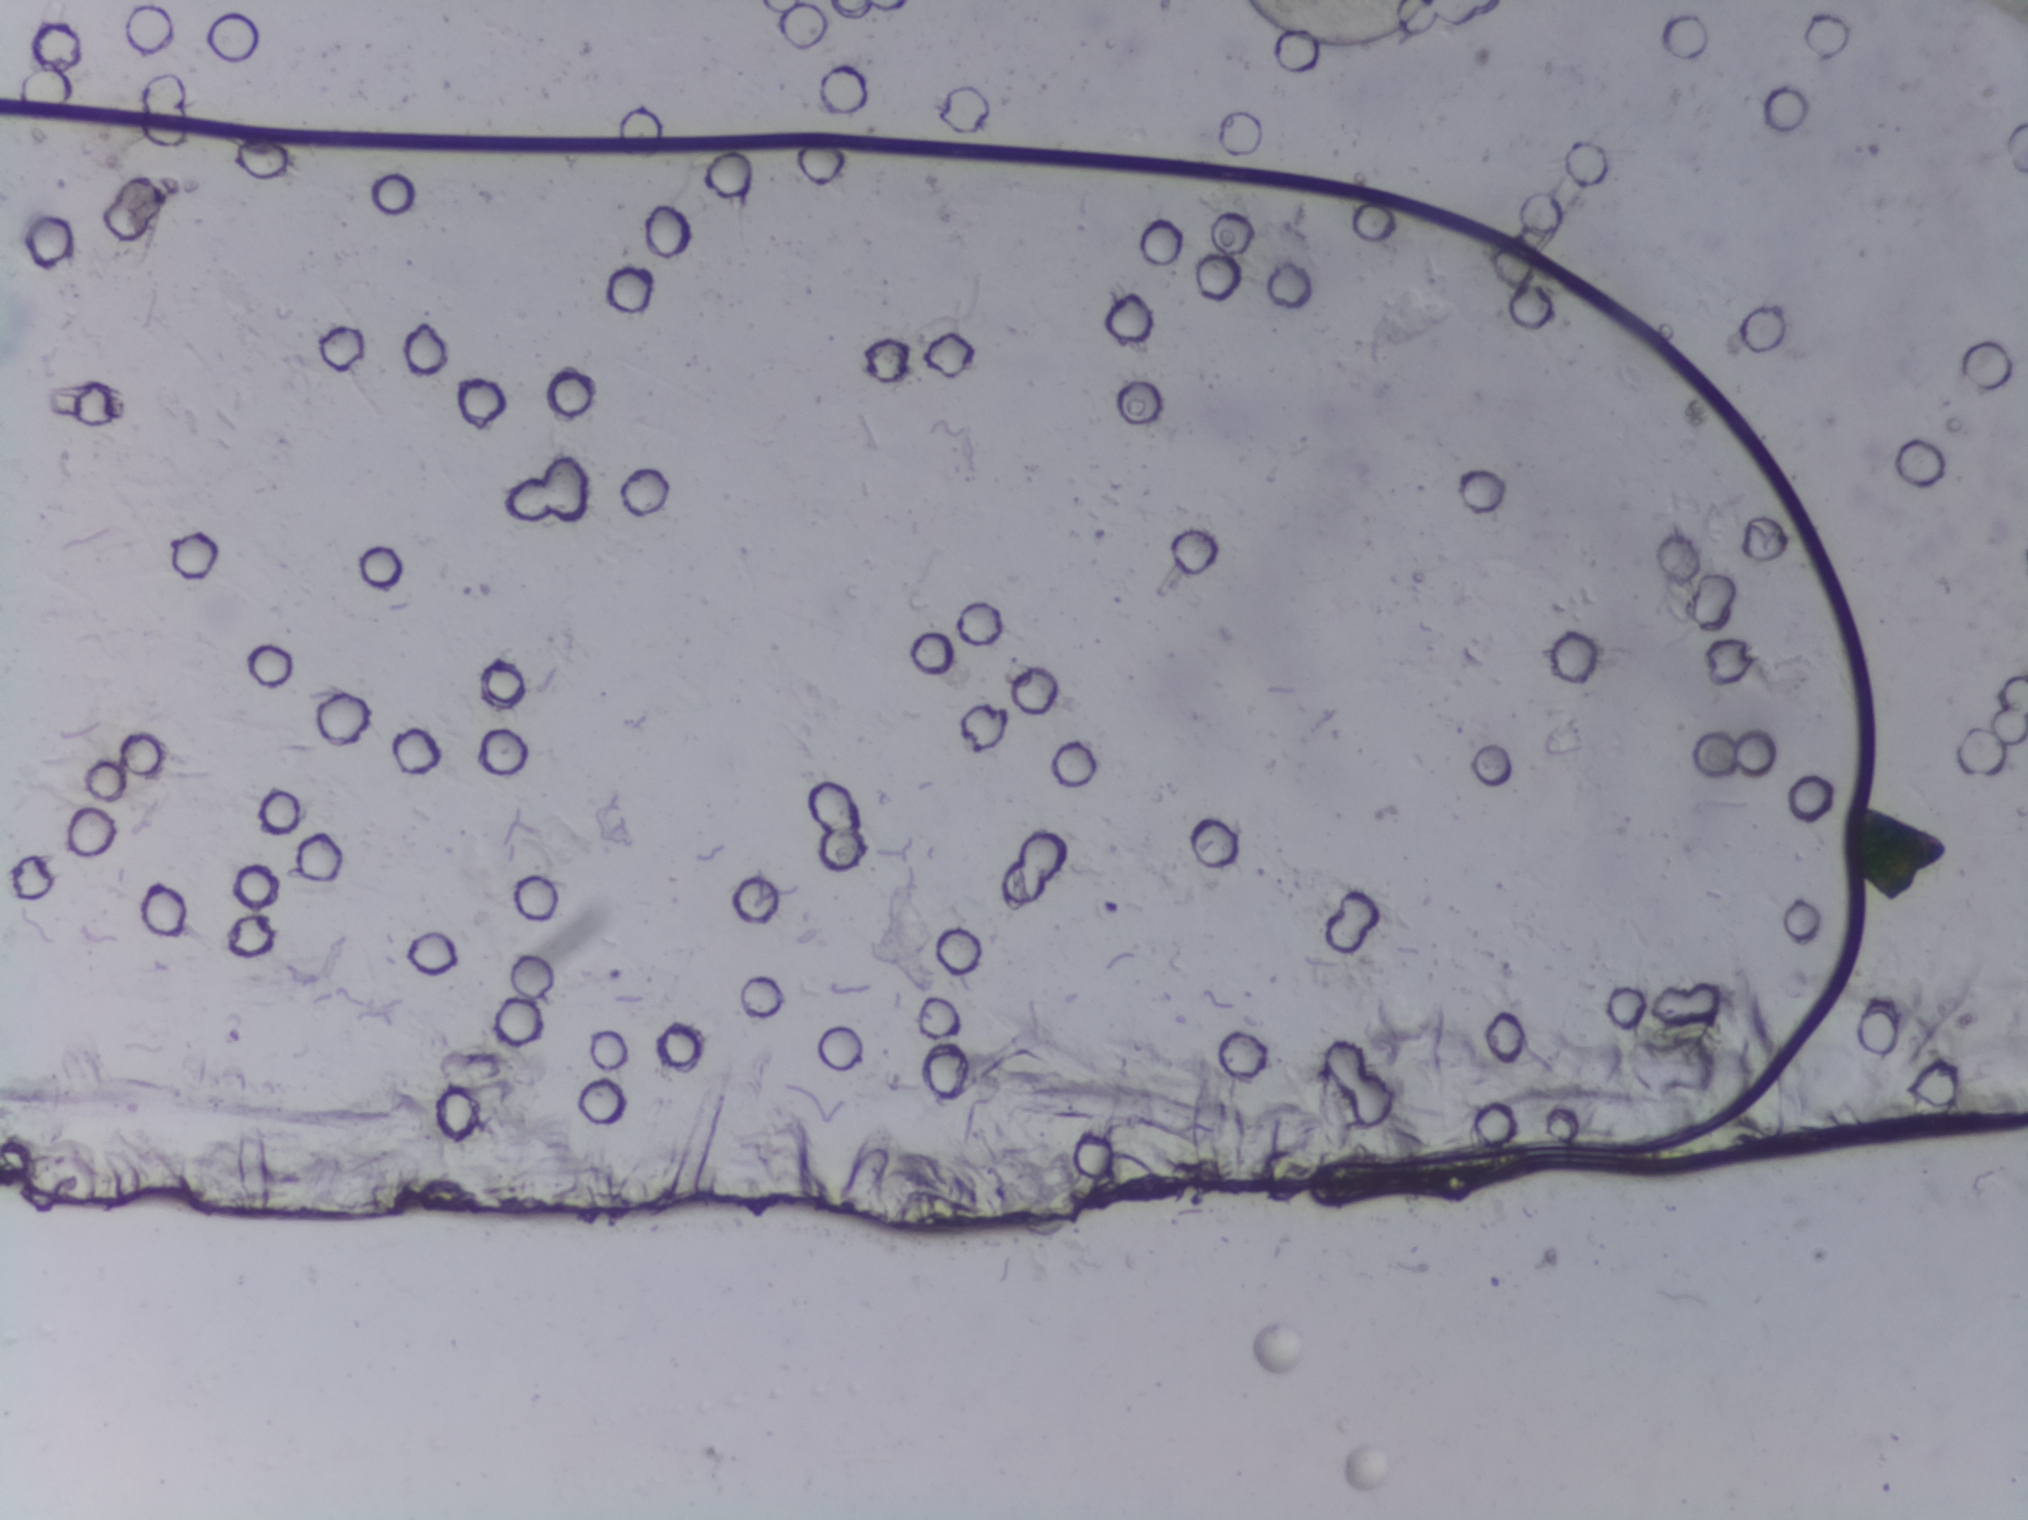
Urine filter membrane photographed through a 4× microscope objective. The image covers about 1.5 × 1.1 mm of the membrane.
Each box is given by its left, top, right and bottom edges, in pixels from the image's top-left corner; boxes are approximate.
One area of this image is outlined as Schistosoma eggs: (left=1237, top=0, right=1441, bottom=49) (reaching the top edge of the frame). A single outlined area may contain several eggs.